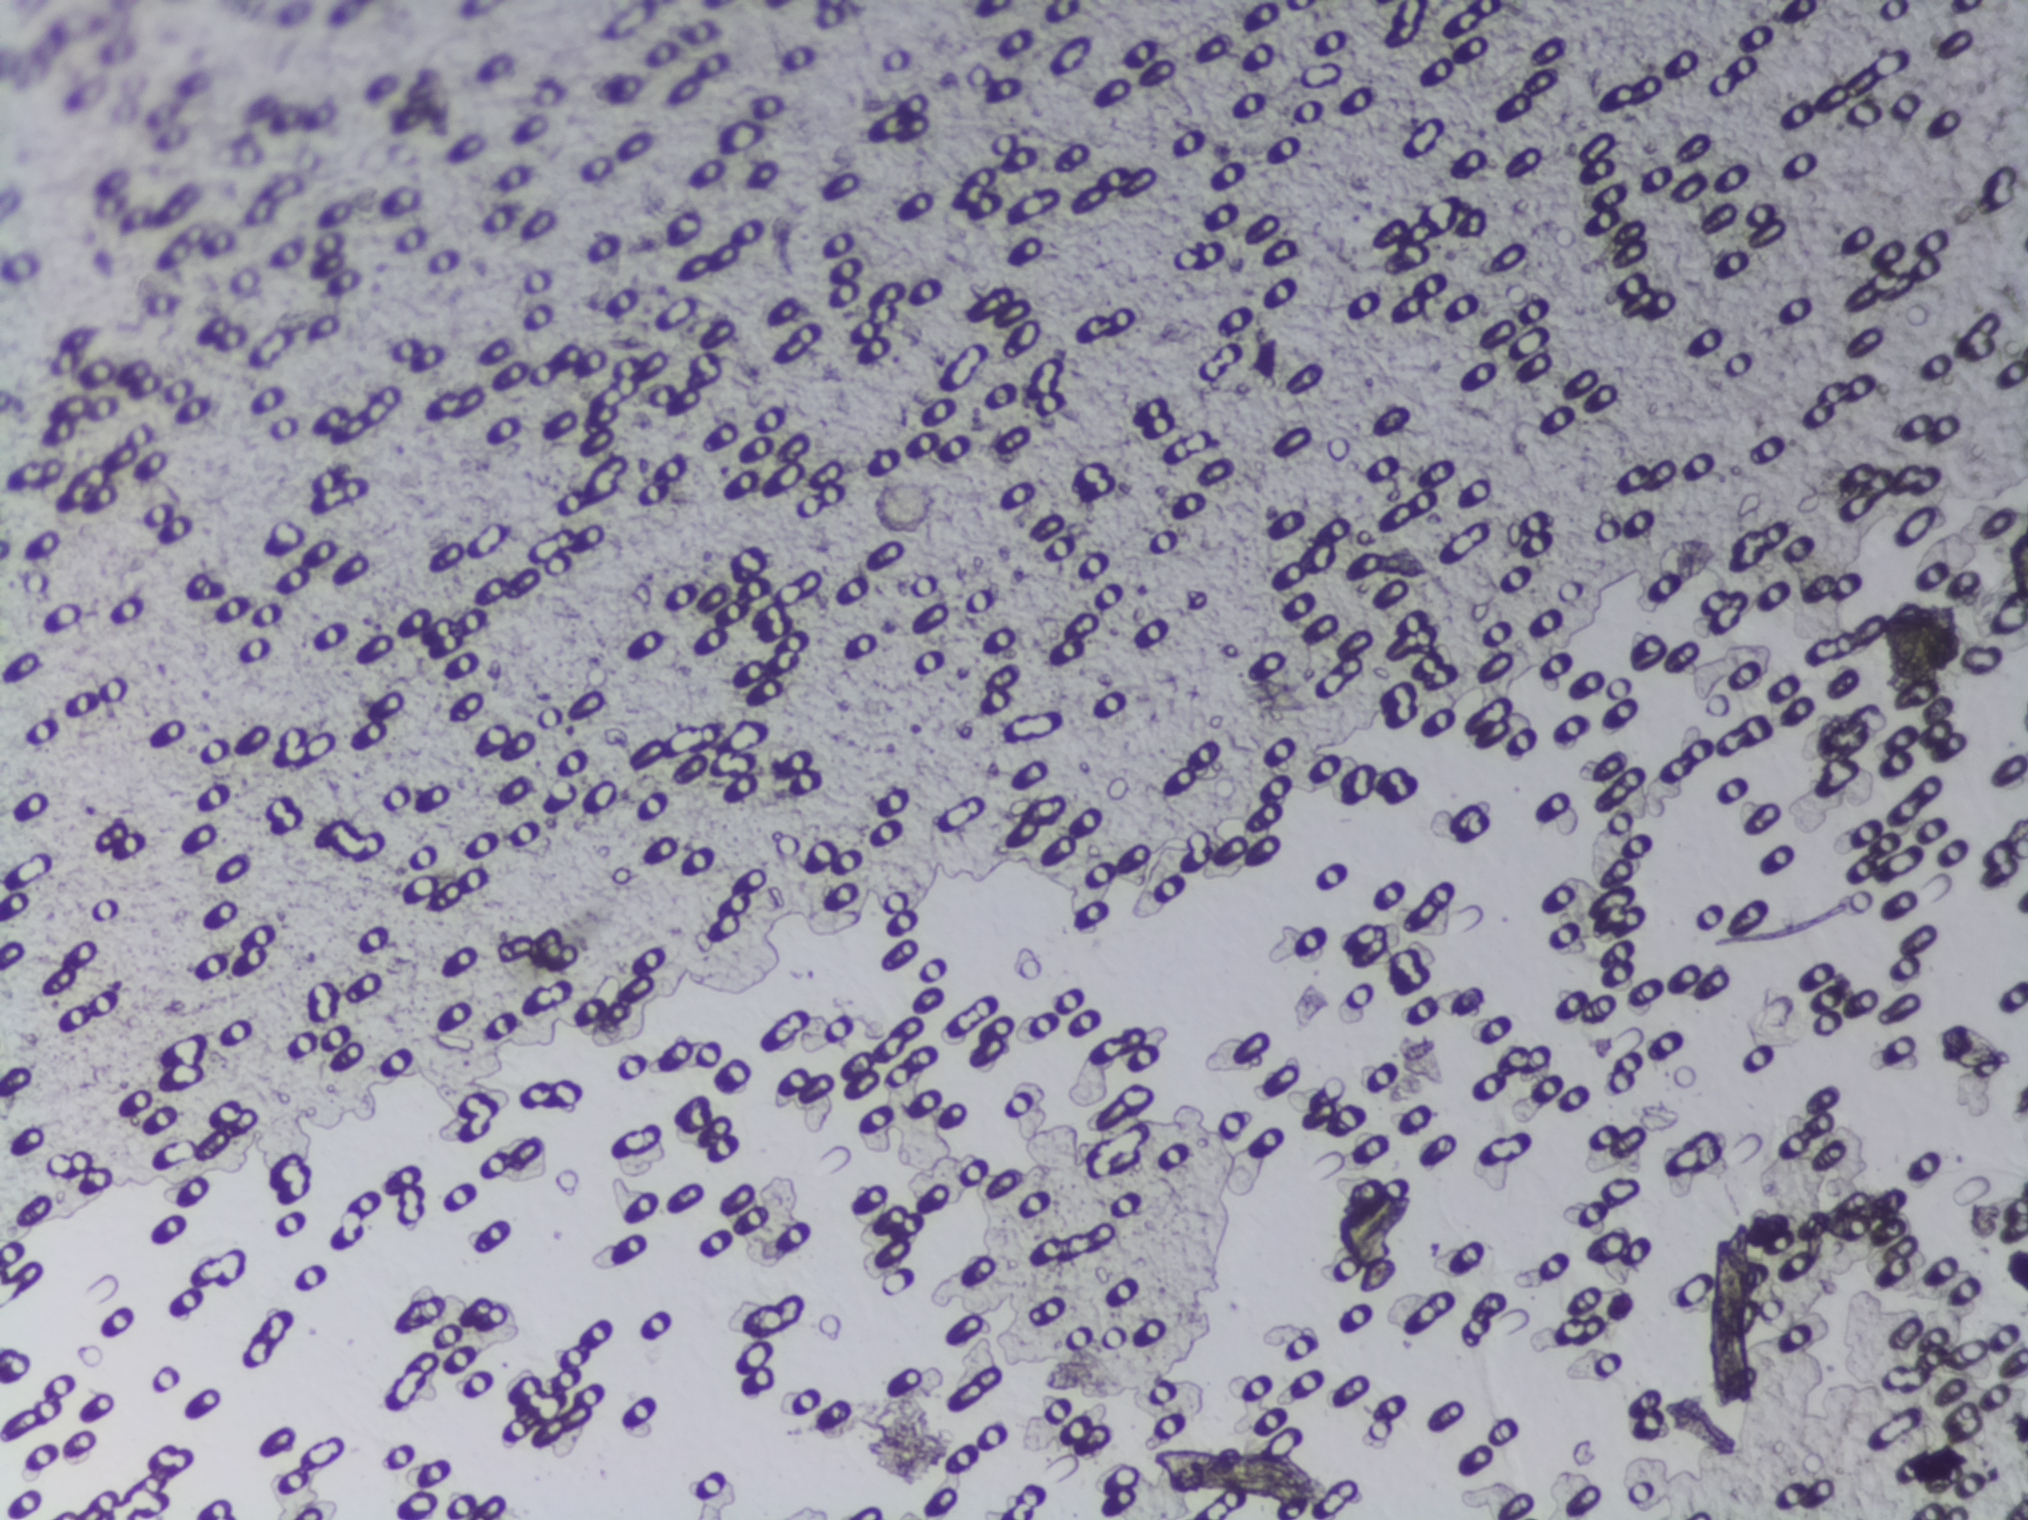
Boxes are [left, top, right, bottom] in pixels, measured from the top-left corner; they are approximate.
The expert annotation outlines no Schistosoma egg in this image.
Urine filter membrane photographed through a 4× microscope objective. The image covers about 1.5 × 1.1 mm of the membrane.